Urine filter membrane photographed through a 4× microscope objective. The image covers about 1.5 × 1.1 mm of the membrane.
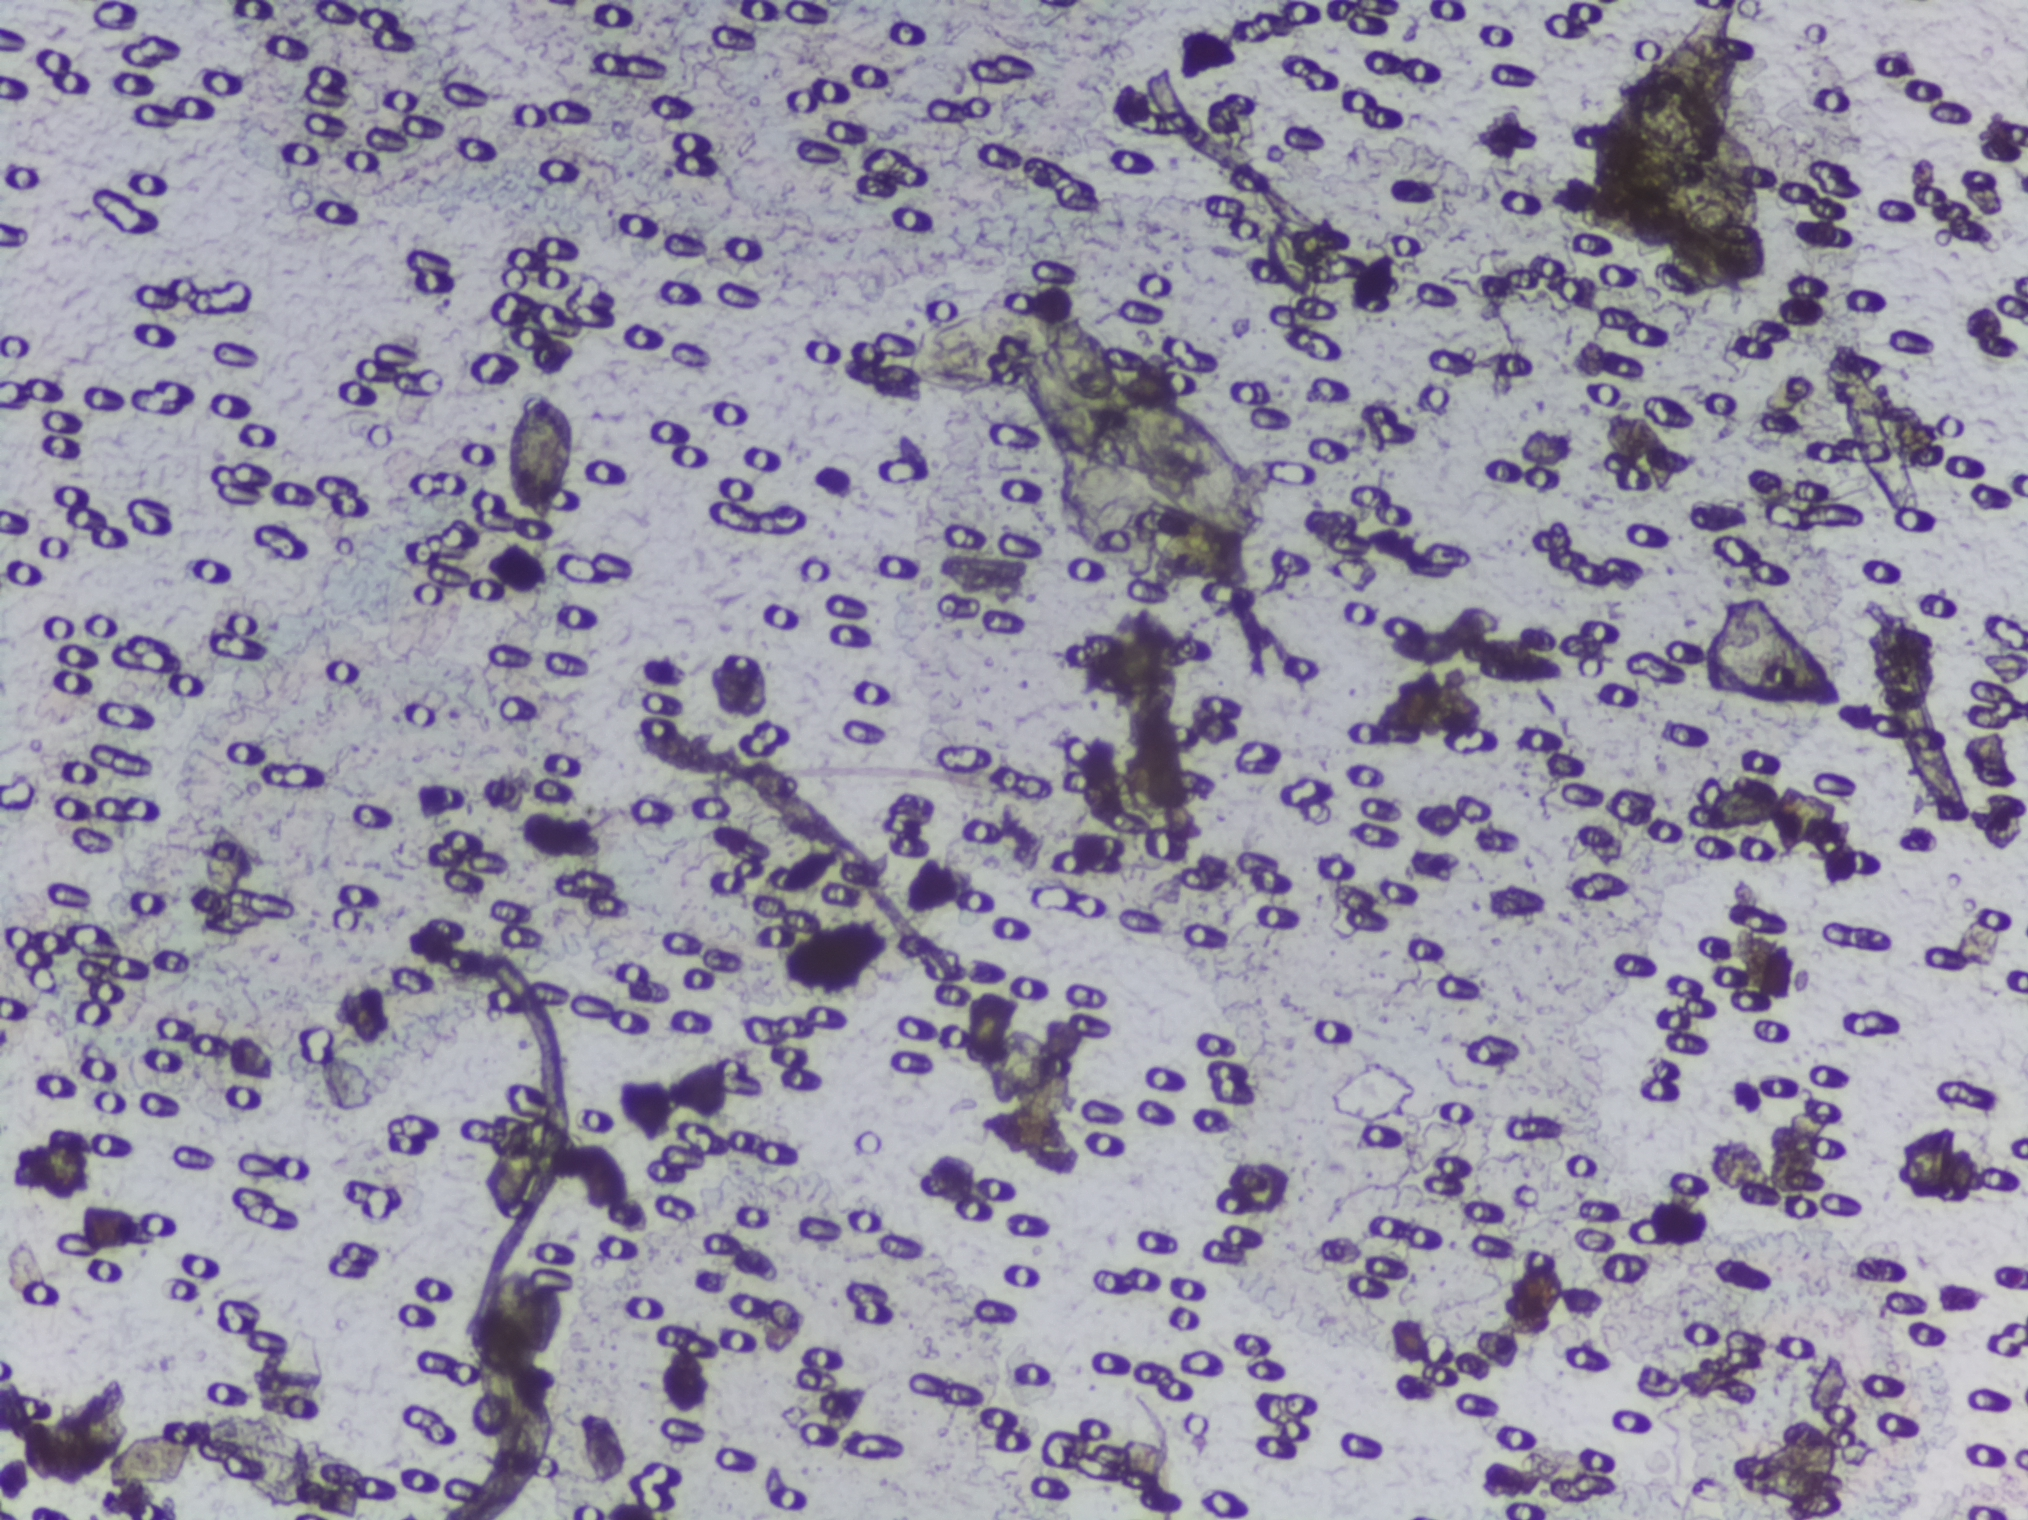
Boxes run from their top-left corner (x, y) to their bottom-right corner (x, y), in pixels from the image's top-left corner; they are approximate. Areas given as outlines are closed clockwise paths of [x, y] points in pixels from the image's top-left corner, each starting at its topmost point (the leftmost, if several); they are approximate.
Schistosoma egg areas, outlined: box (505, 377) to (583, 535); outline [1024, 282], [1055, 282], [1101, 321], [1128, 334], [1145, 362], [1213, 393], [1281, 490], [1281, 504], [1258, 527], [1220, 528], [1255, 540], [1232, 540], [1204, 524], [1169, 519], [1144, 492], [1098, 482], [1042, 445], [1024, 411], [1007, 397], [892, 392], [884, 374], [887, 335] (a cluster of eggs); box (1570, 19) to (1785, 287). An outlined area can hold more than one egg.